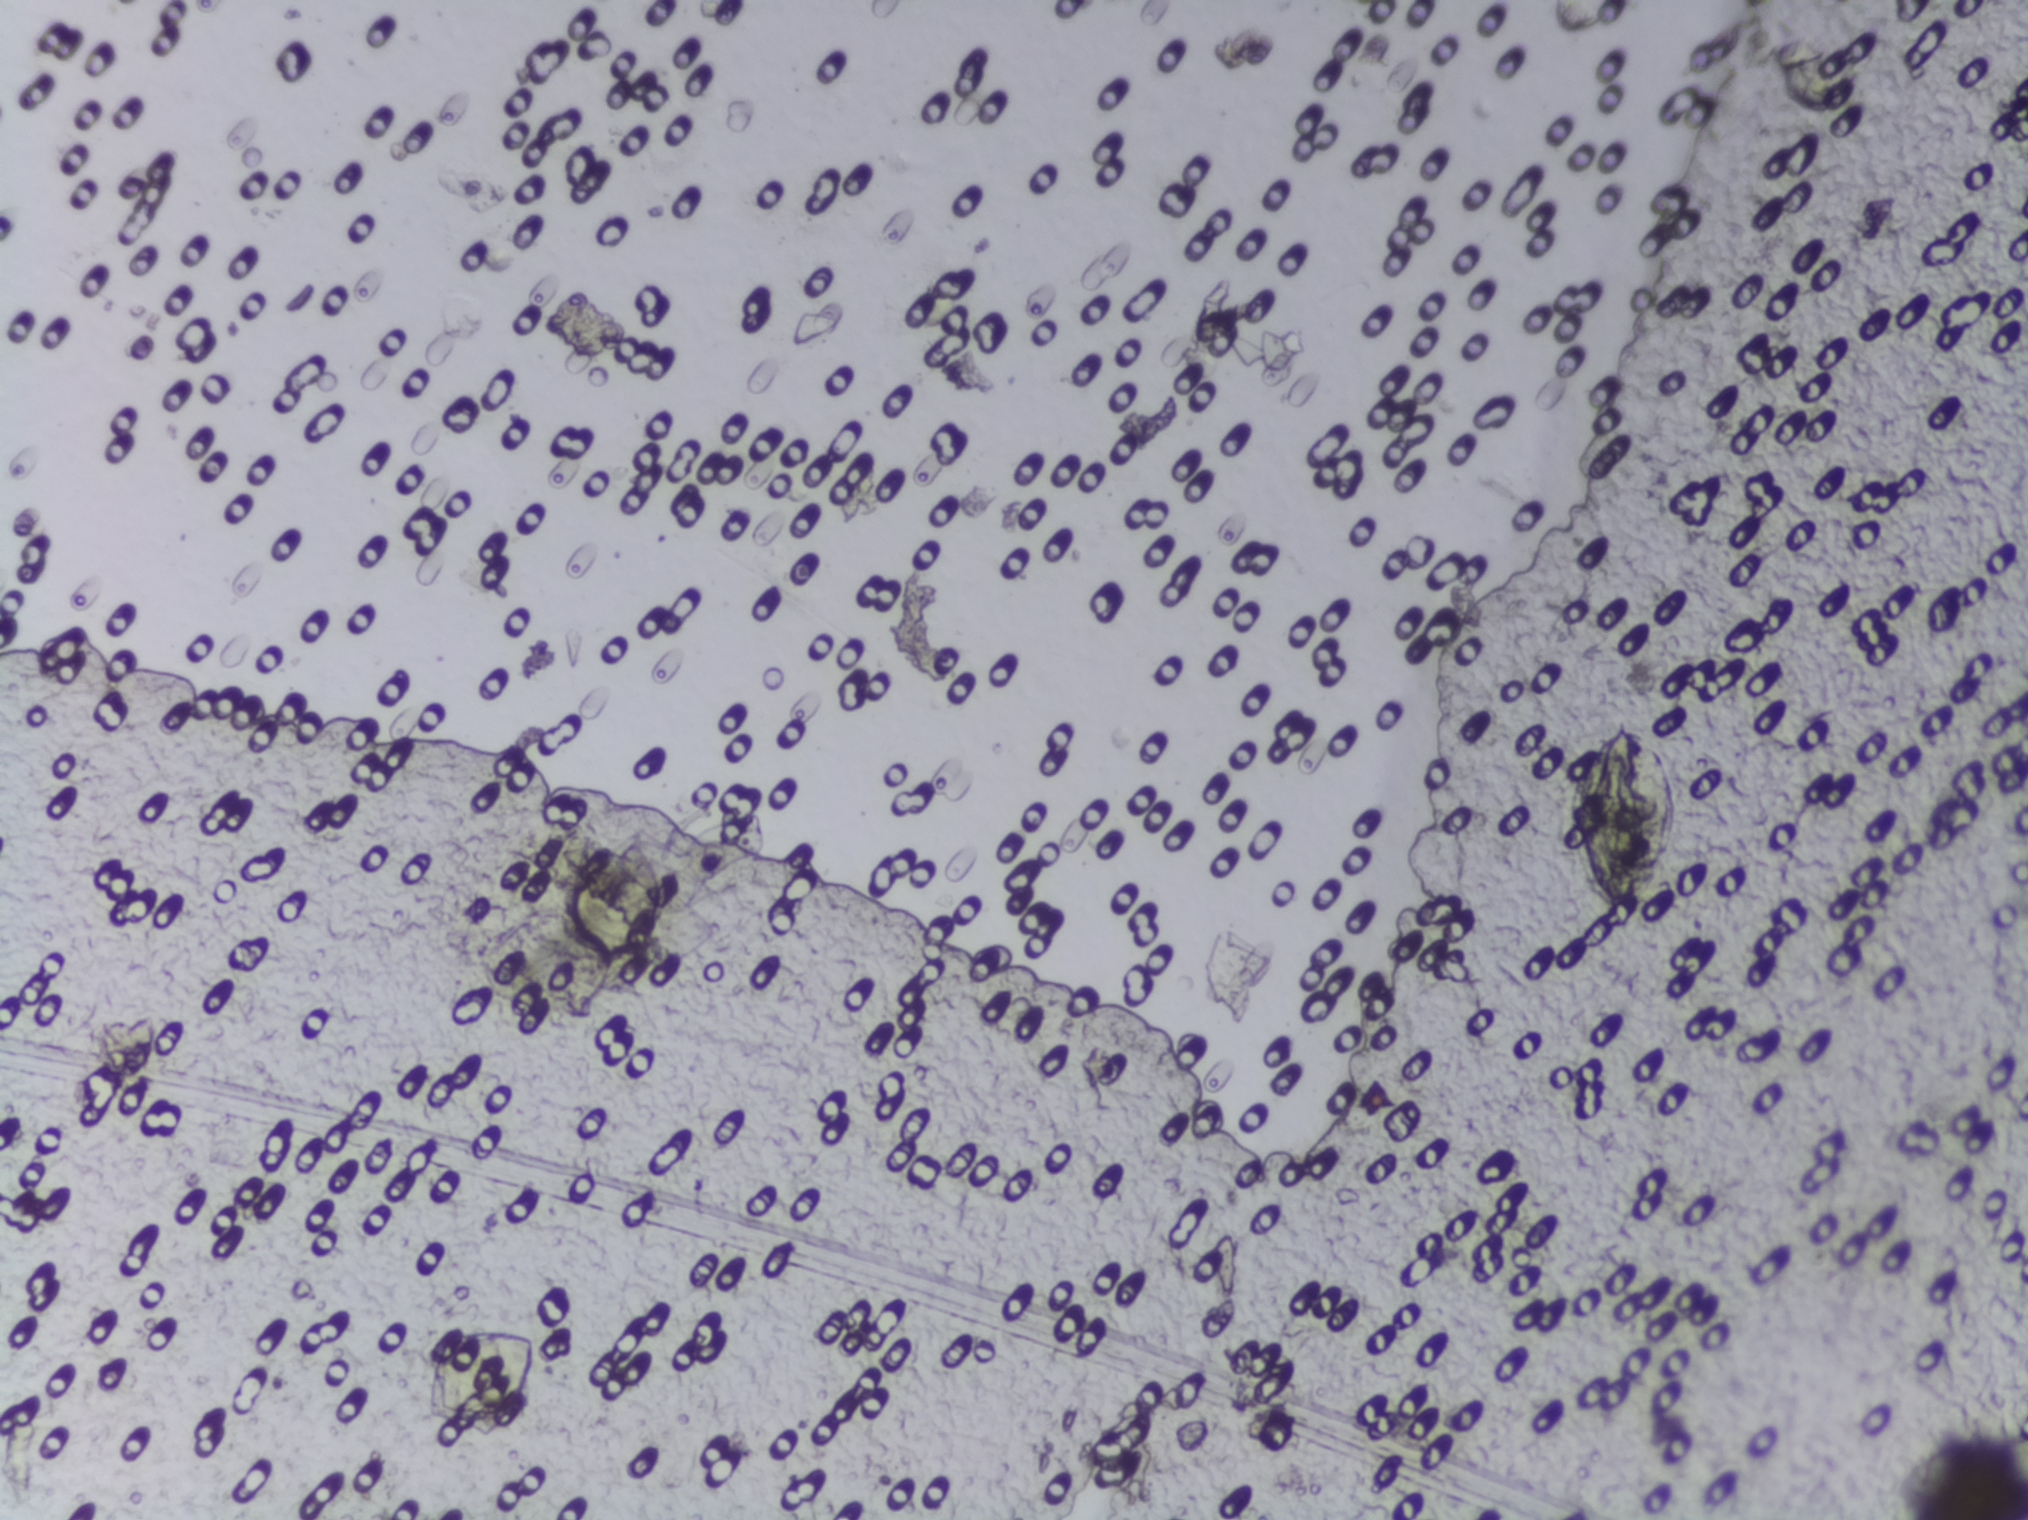
Photograph from an automated digital microscope: urine filter membrane, 4× objective. The field of view is about 1.5 mm × 1.1 mm.
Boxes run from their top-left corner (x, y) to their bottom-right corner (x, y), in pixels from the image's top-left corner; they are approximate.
One area of this image is outlined as Schistosoma eggs: (1567, 717) to (1681, 918). Eggs that touch can end up inside the same outlined area.